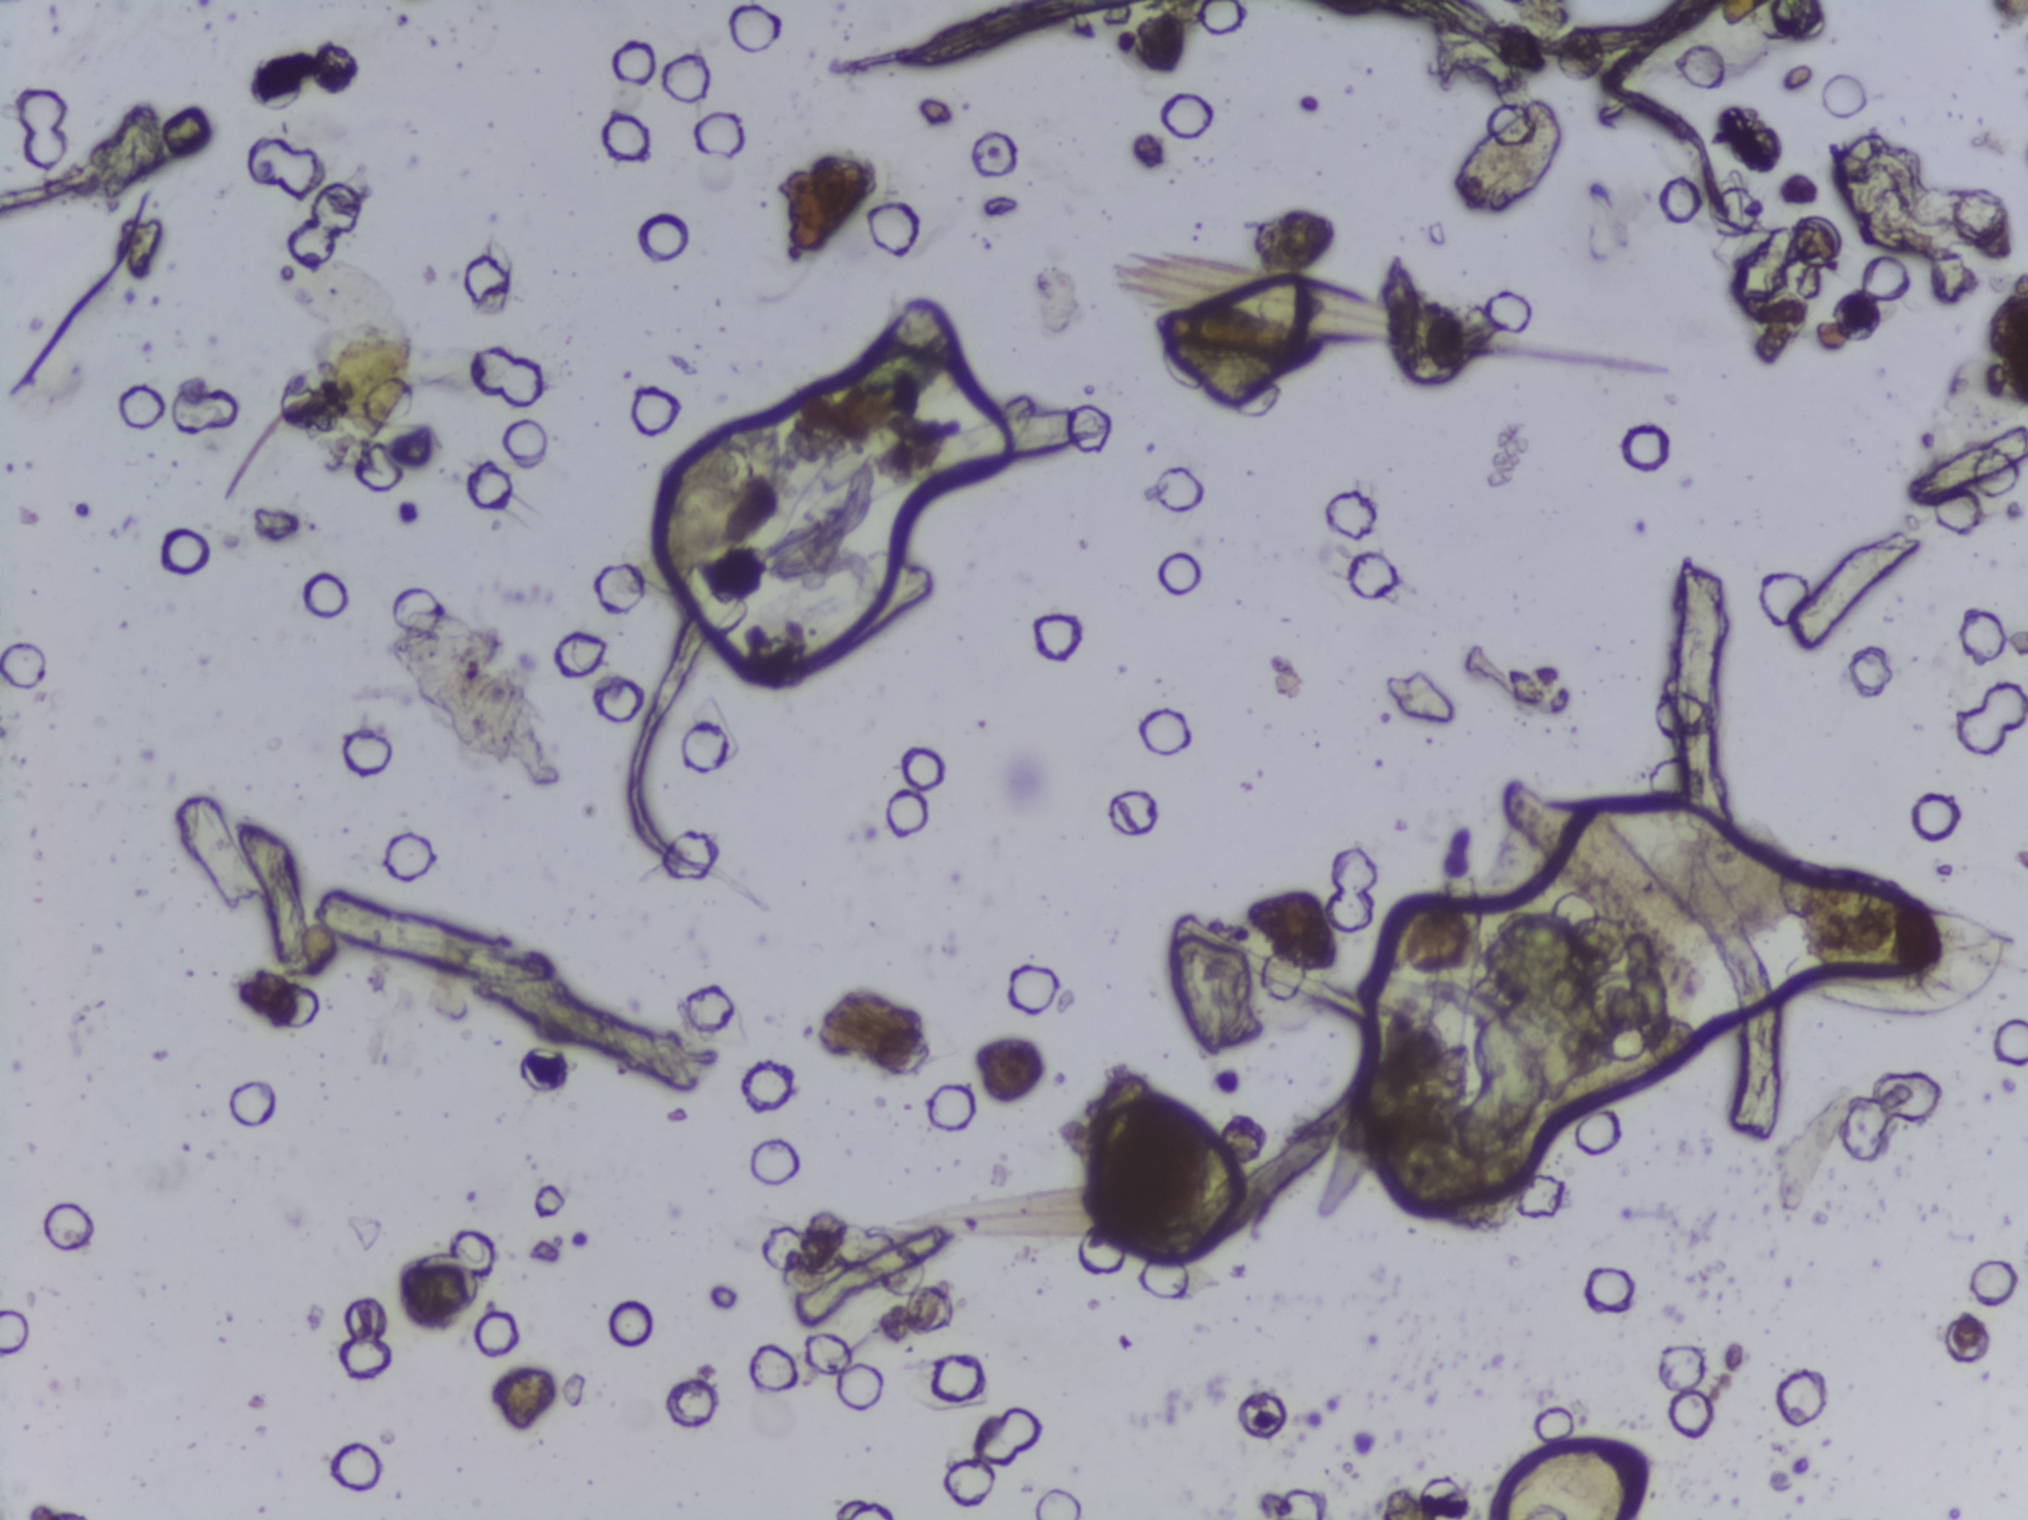
Photomicrograph of a urine filtration membrane, 4× objective.
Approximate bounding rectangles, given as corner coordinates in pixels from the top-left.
The expert annotation outlines Schistosoma eggs at (x1=659, y1=415, x2=785, y2=567); (x1=1487, y1=1434, x2=1654, y2=1519) (reaching the bottom edge of the frame); (x1=1781, y1=901, x2=2020, y2=1026) (left to right). Eggs that touch can end up inside the same outlined area. A marked egg may occasionally be S. mansoni rather than S. haematobium.